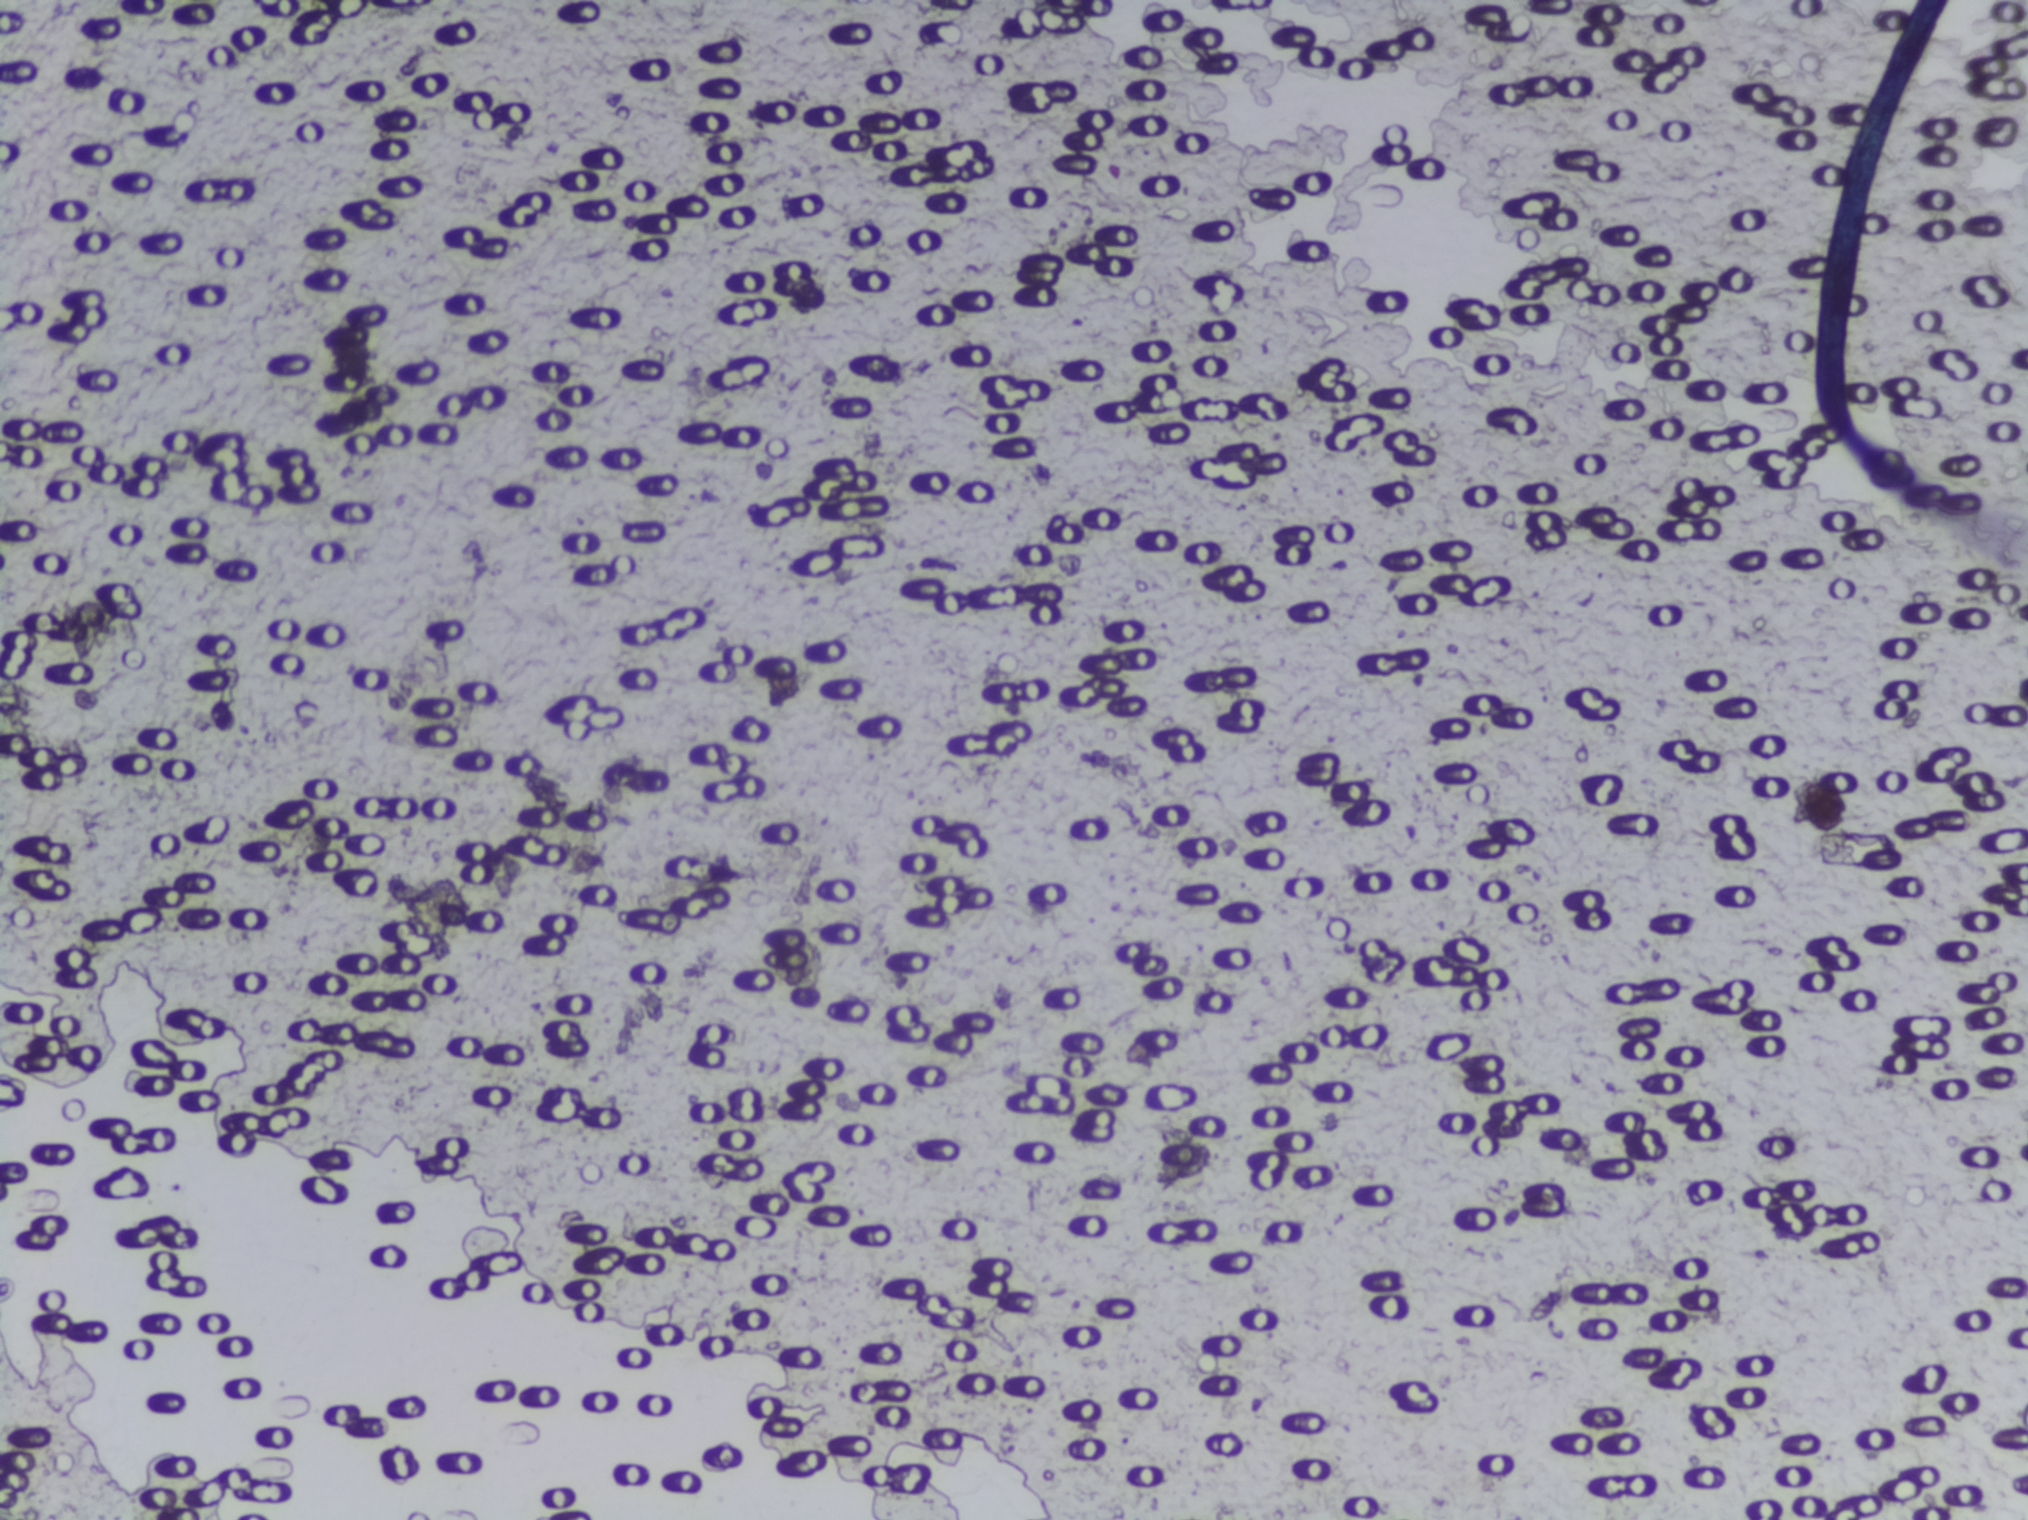
Microscope photograph (4× objective) of a membrane that a urine sample was filtered through. The field of view is about 1.5 mm × 1.1 mm.
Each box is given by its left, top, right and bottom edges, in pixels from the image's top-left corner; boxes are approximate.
The expert annotation outlines no Schistosoma egg in this image.